Urine filter membrane photographed through a 4× microscope objective. Field of view: about 1.5 mm wide and 1.1 mm high.
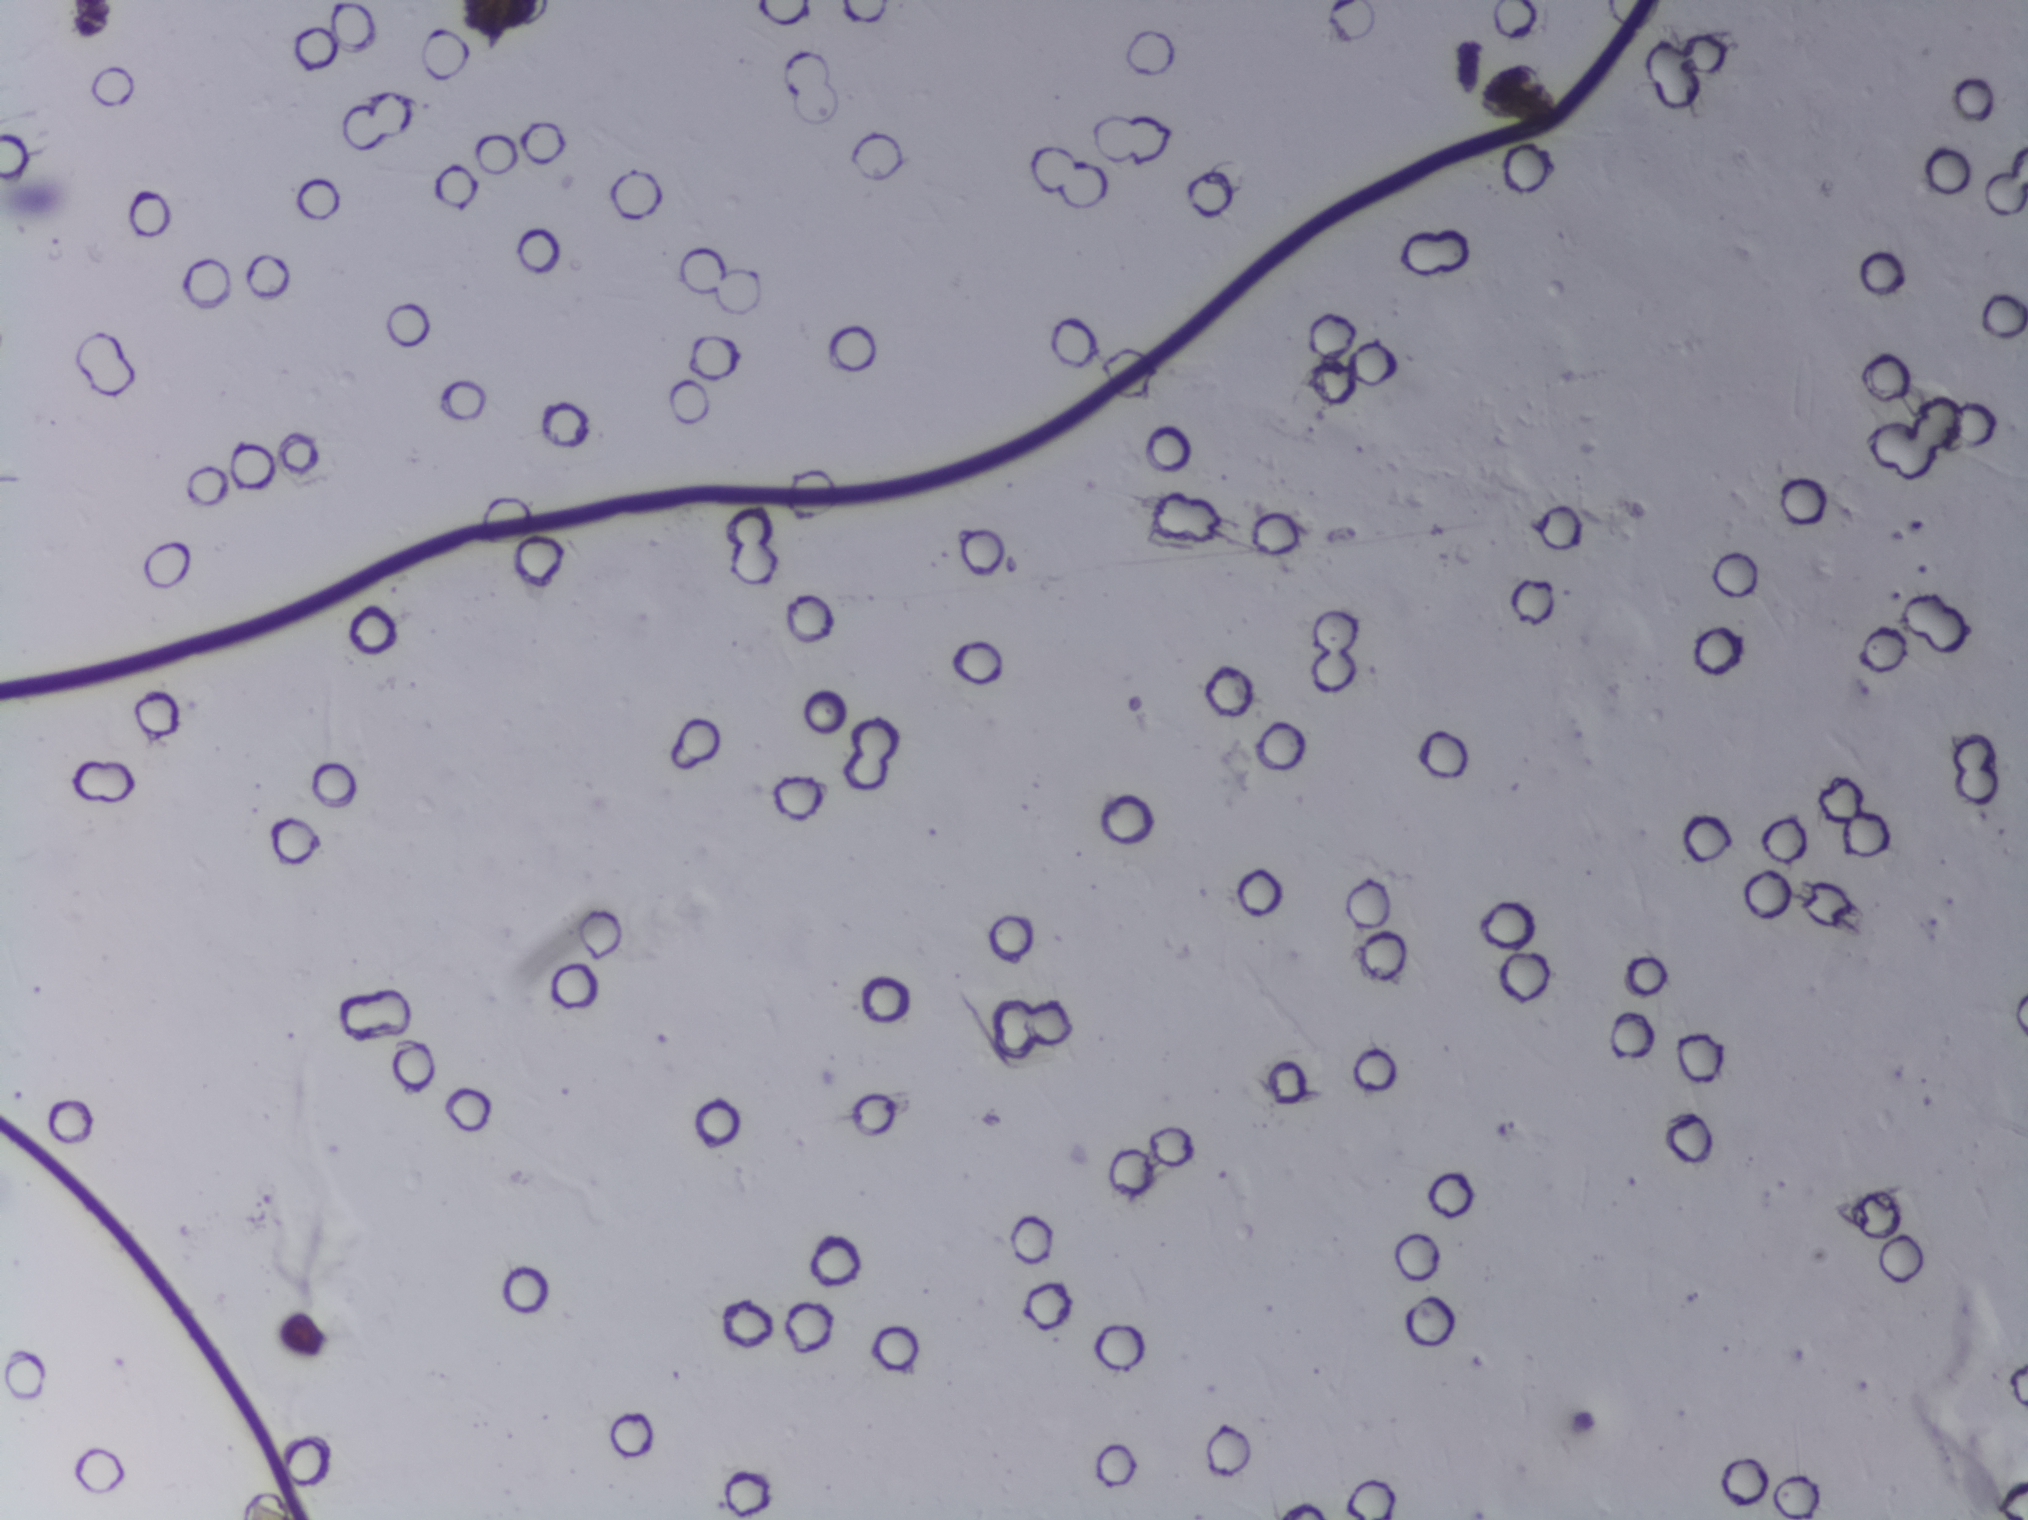
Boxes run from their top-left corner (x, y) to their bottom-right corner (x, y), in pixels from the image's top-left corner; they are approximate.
The expert annotation marks no Schistosoma egg in this field of view.